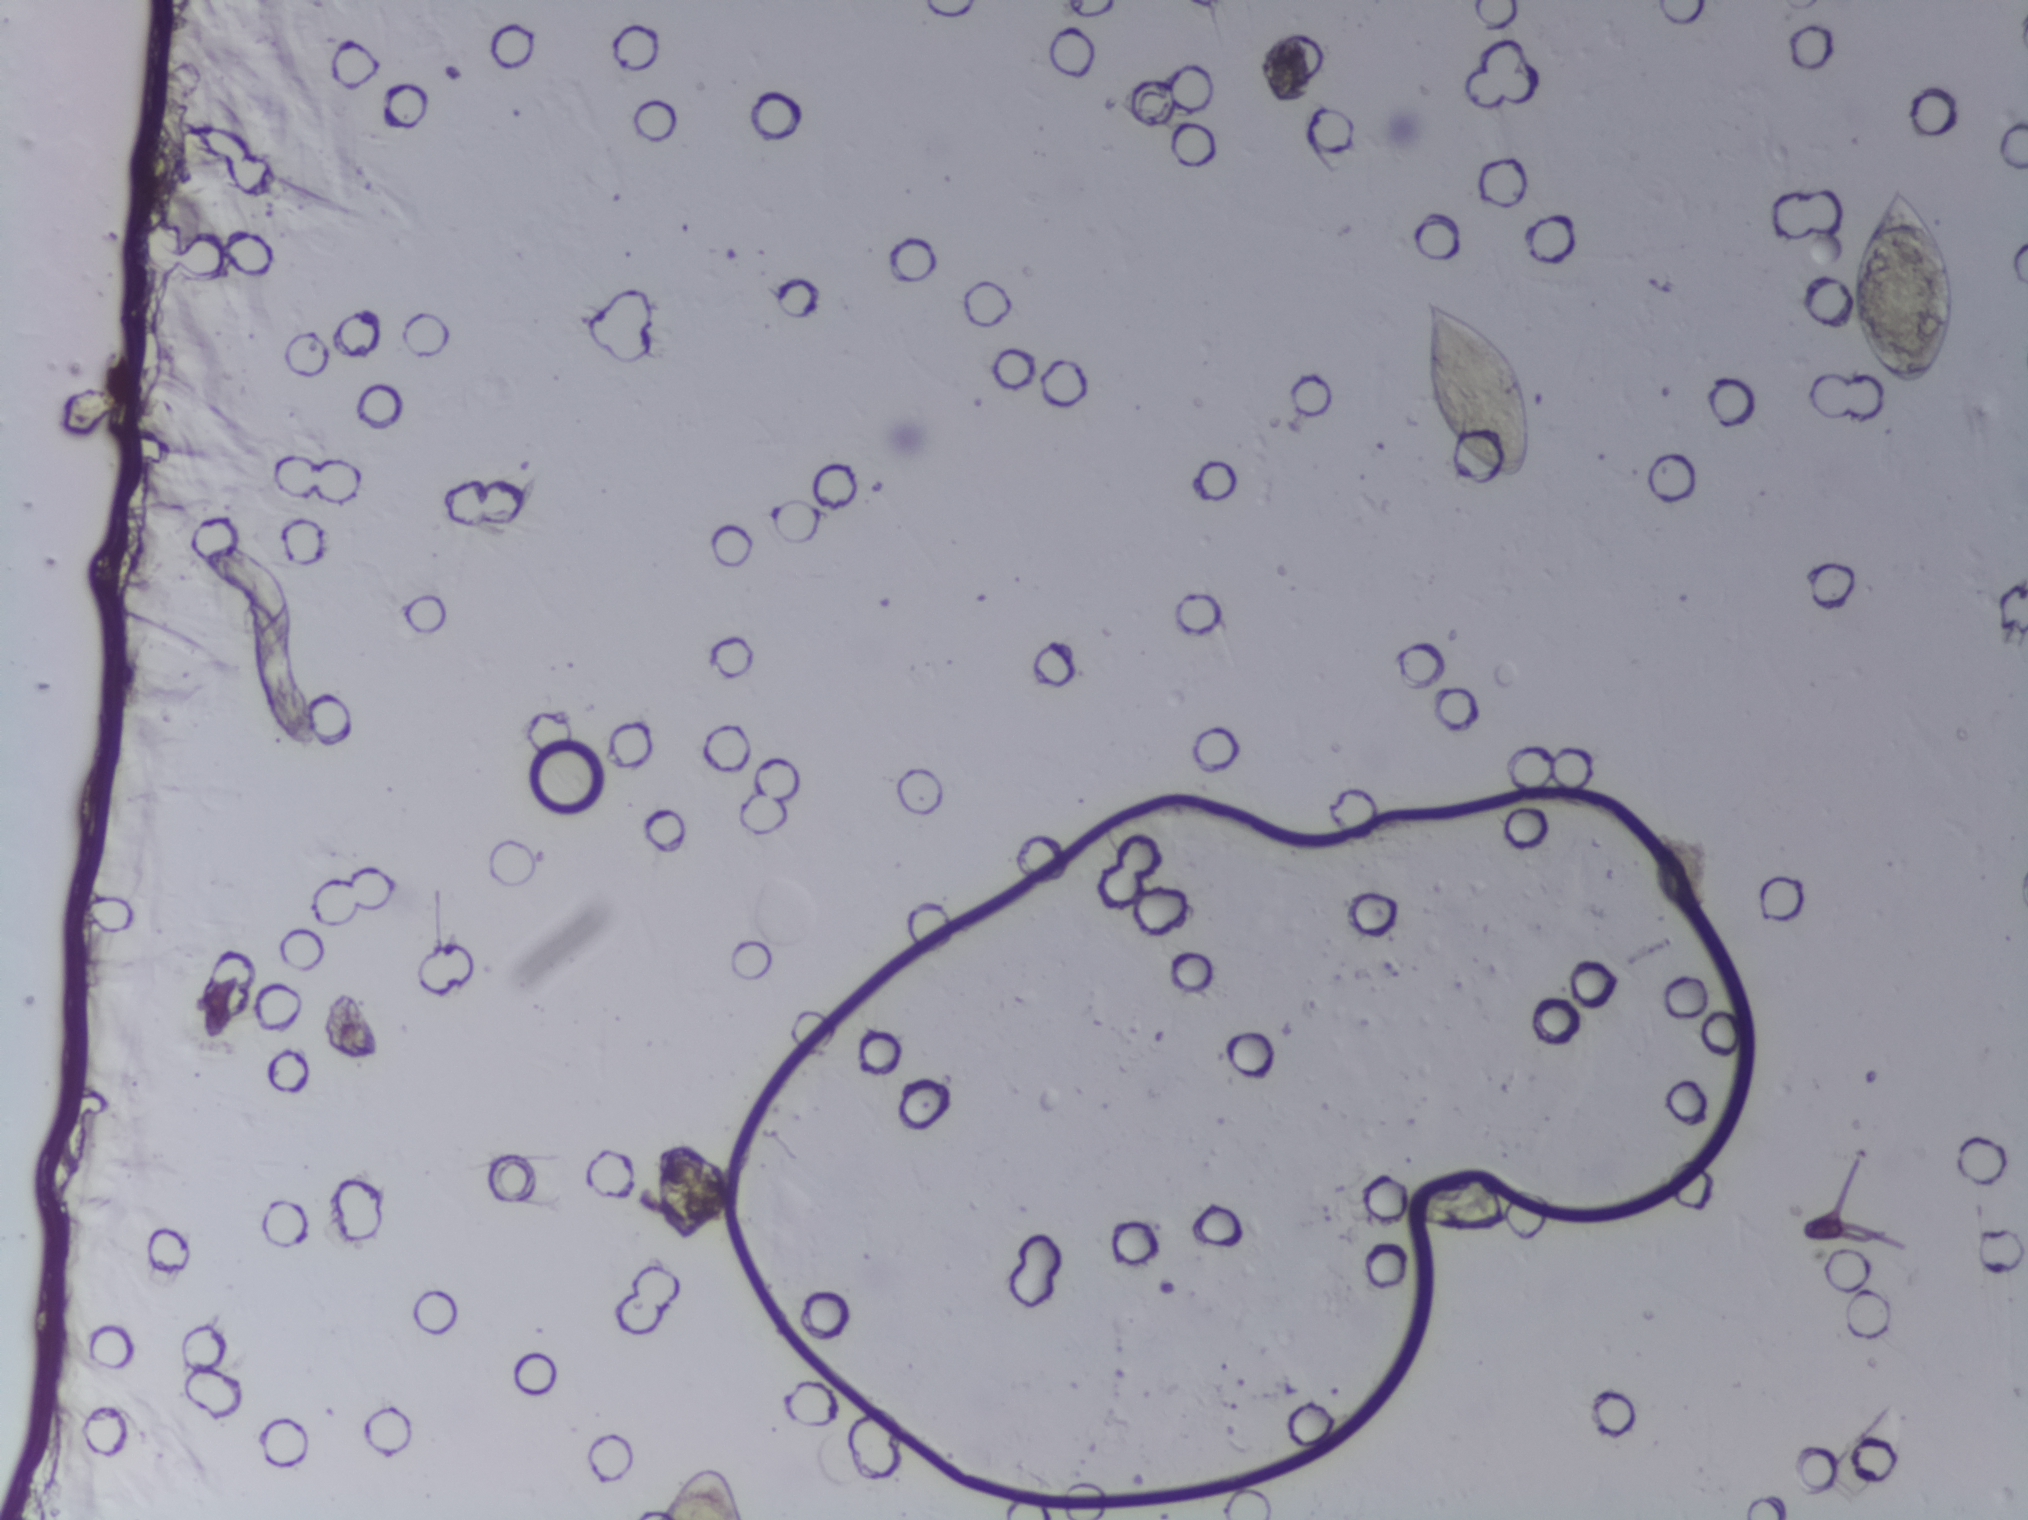
Microscope photograph (4× objective) of a membrane that a urine sample was filtered through.
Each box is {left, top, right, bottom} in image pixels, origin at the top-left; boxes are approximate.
Outlined Schistosoma egg areas, left to right:
1. {657, 1461, 746, 1519} (reaching the bottom edge of the frame)
2. {1426, 296, 1531, 485}
3. {1848, 180, 1954, 390}
Marked pixels, not the boxes around them: about 1.1% of the image. Eggs that touch can end up inside the same outlined area.